Photograph from an automated digital microscope: urine filter membrane, 4× objective.
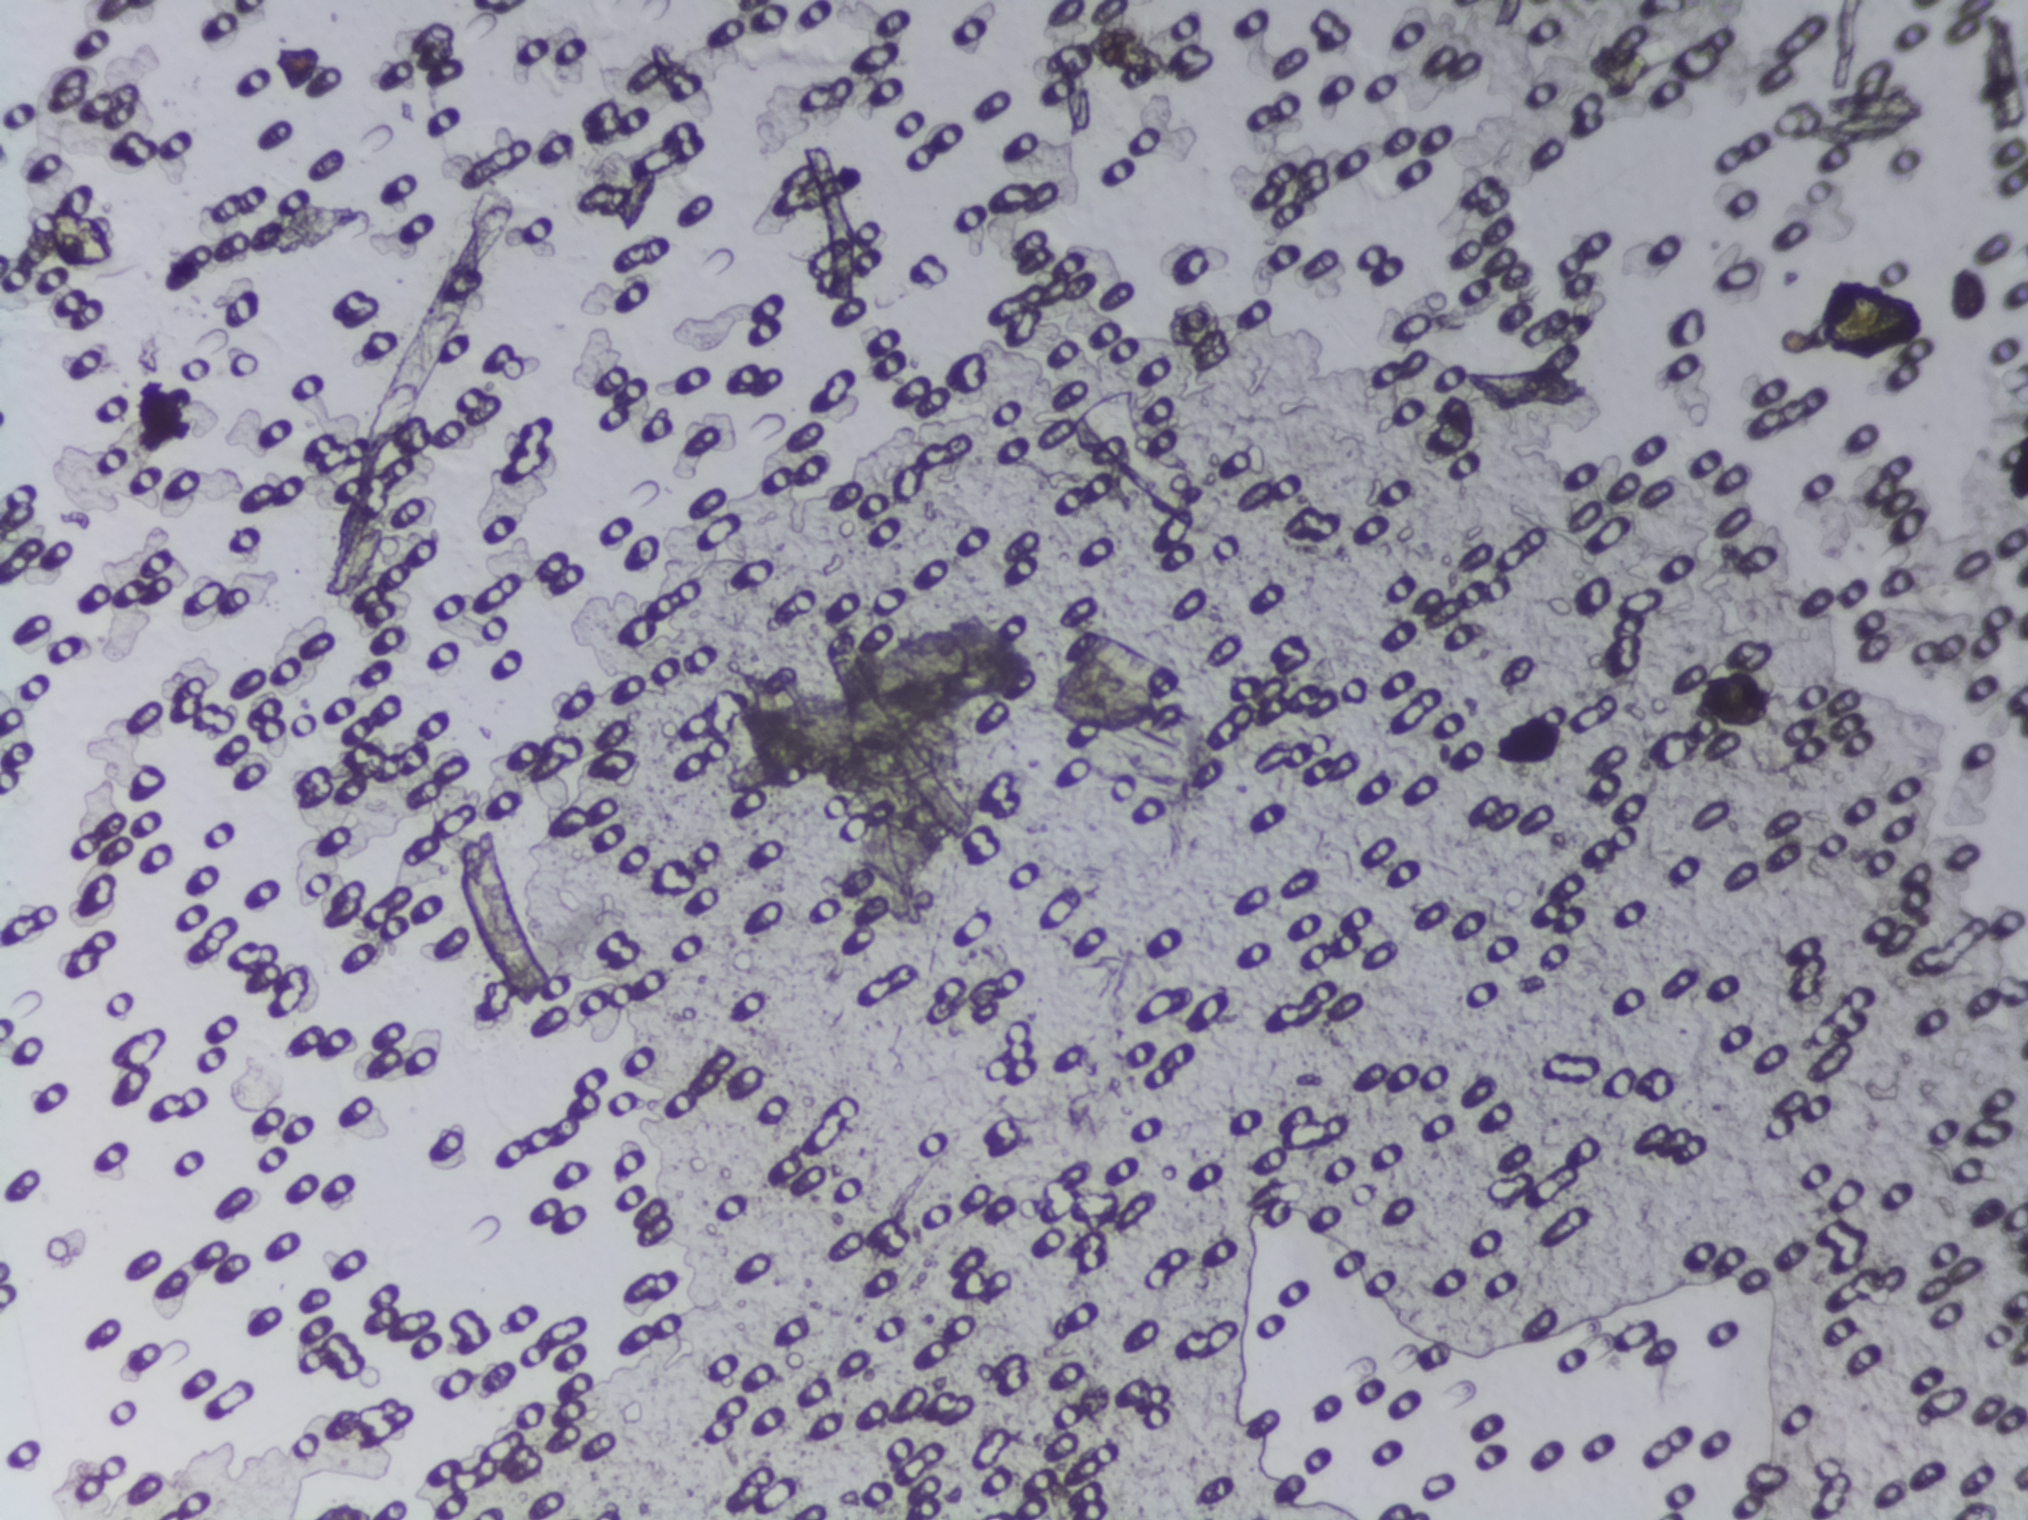
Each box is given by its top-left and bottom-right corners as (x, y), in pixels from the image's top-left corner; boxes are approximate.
No area of this image was outlined as a Schistosoma egg.